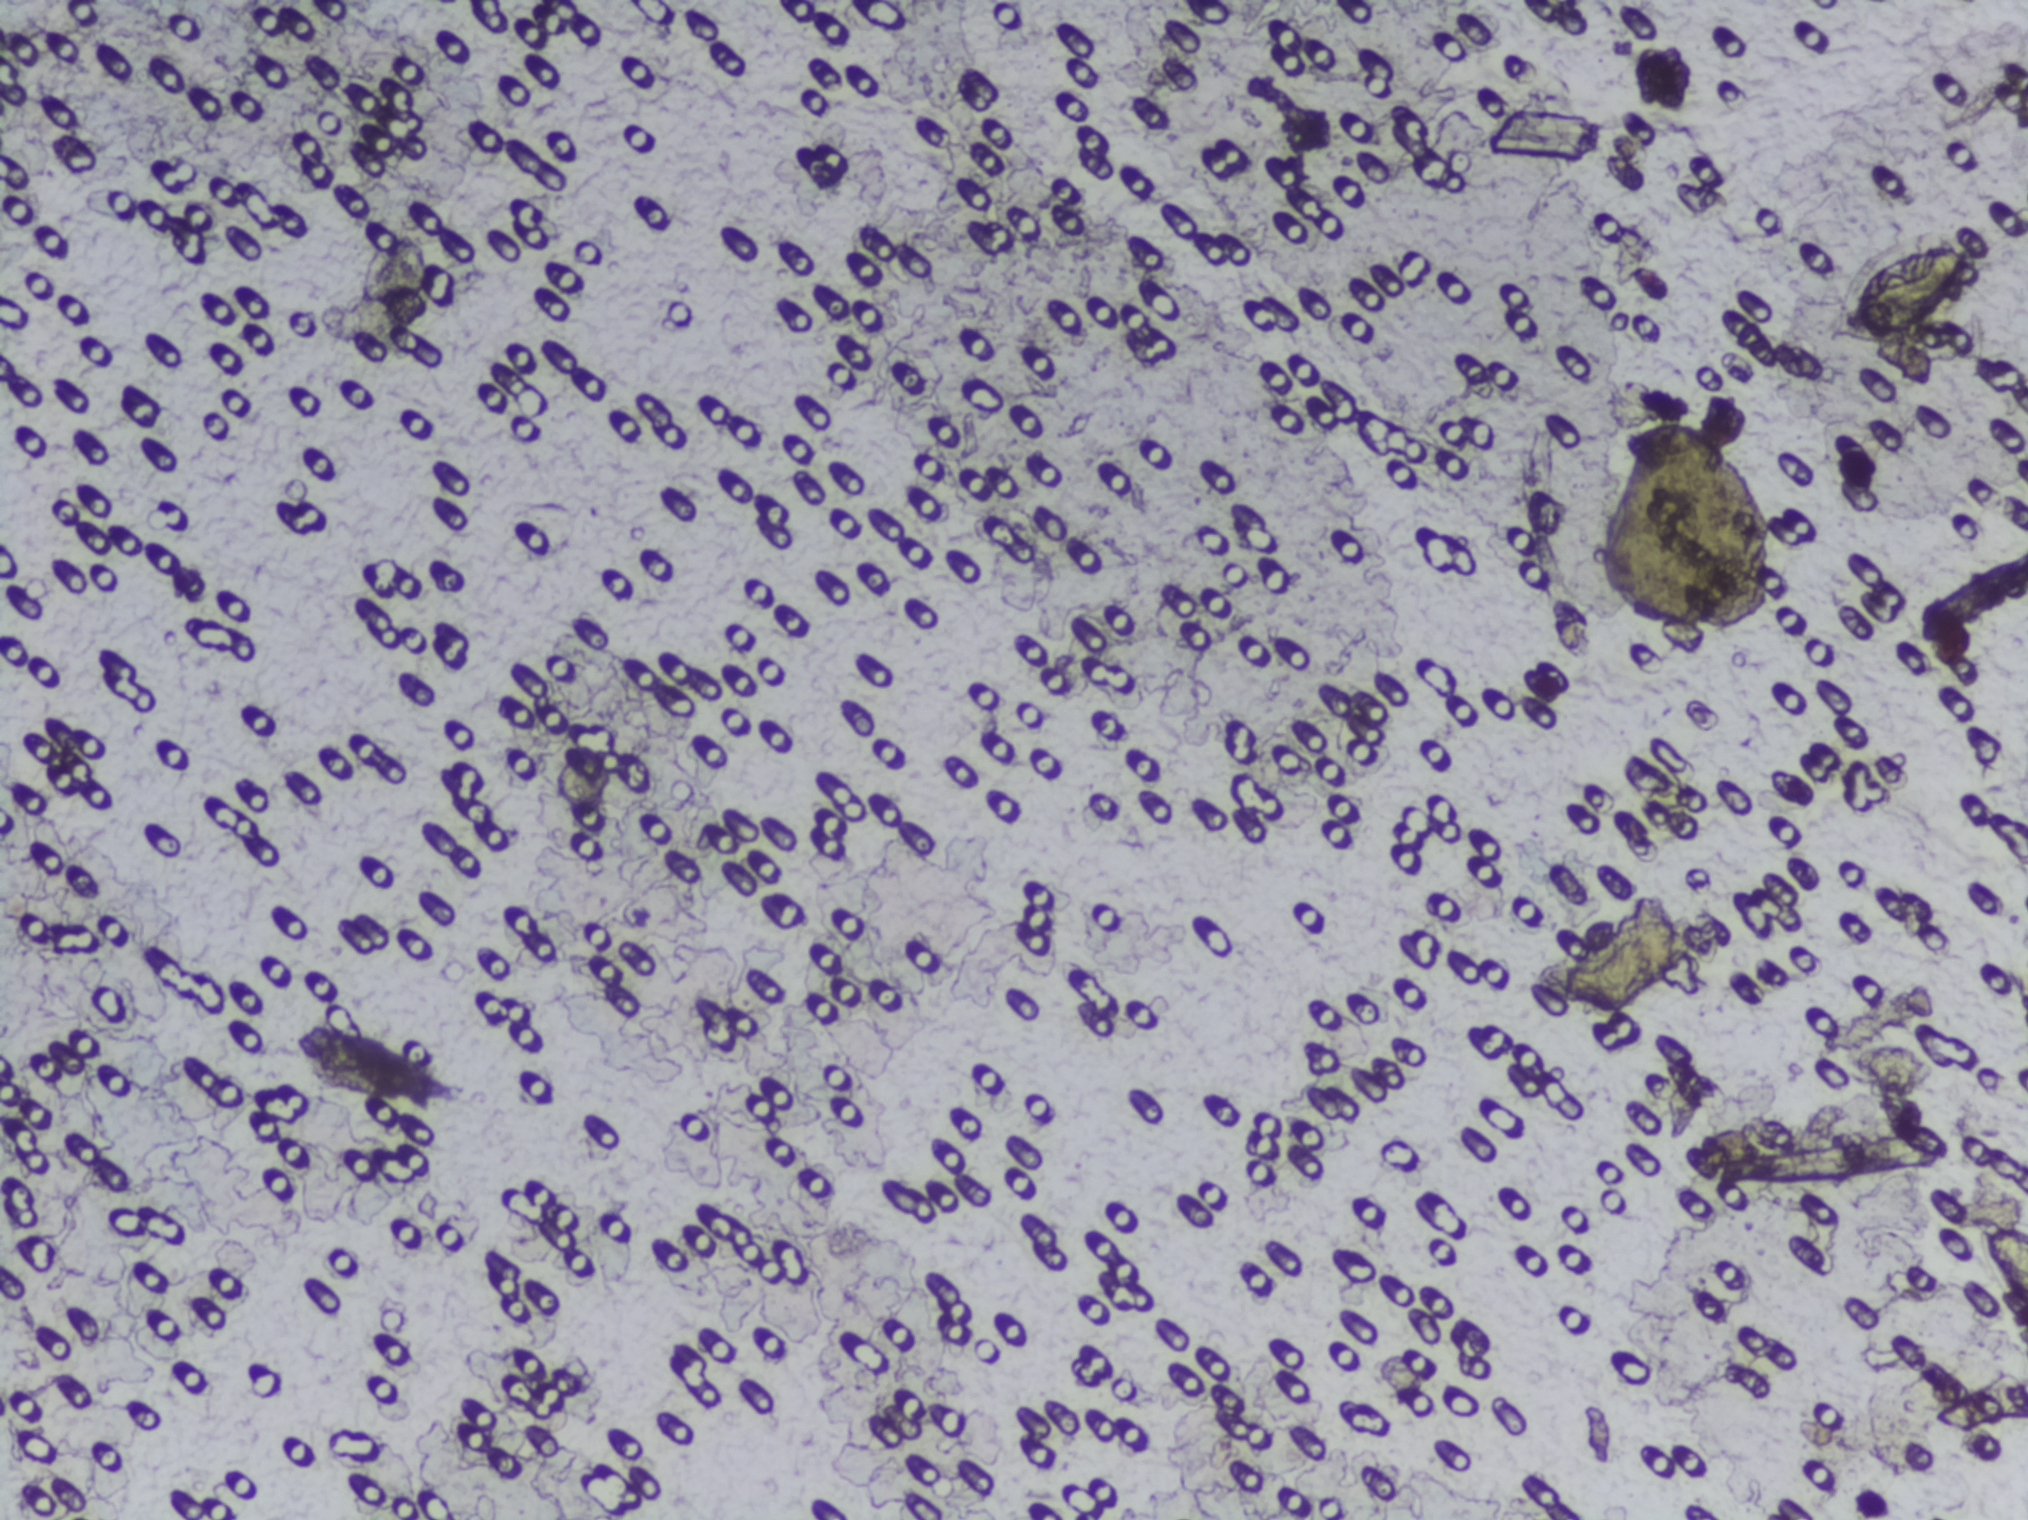
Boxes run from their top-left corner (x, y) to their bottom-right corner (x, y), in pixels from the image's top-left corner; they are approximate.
Schistosoma eggs are outlined in one area of this image: (1816, 225) to (1987, 376). An outlined area can hold more than one egg.
Urine filtration membrane under a 4× objective, photographed by an automated digital microscope.